Photomicrograph of a urine filtration membrane, 4× objective.
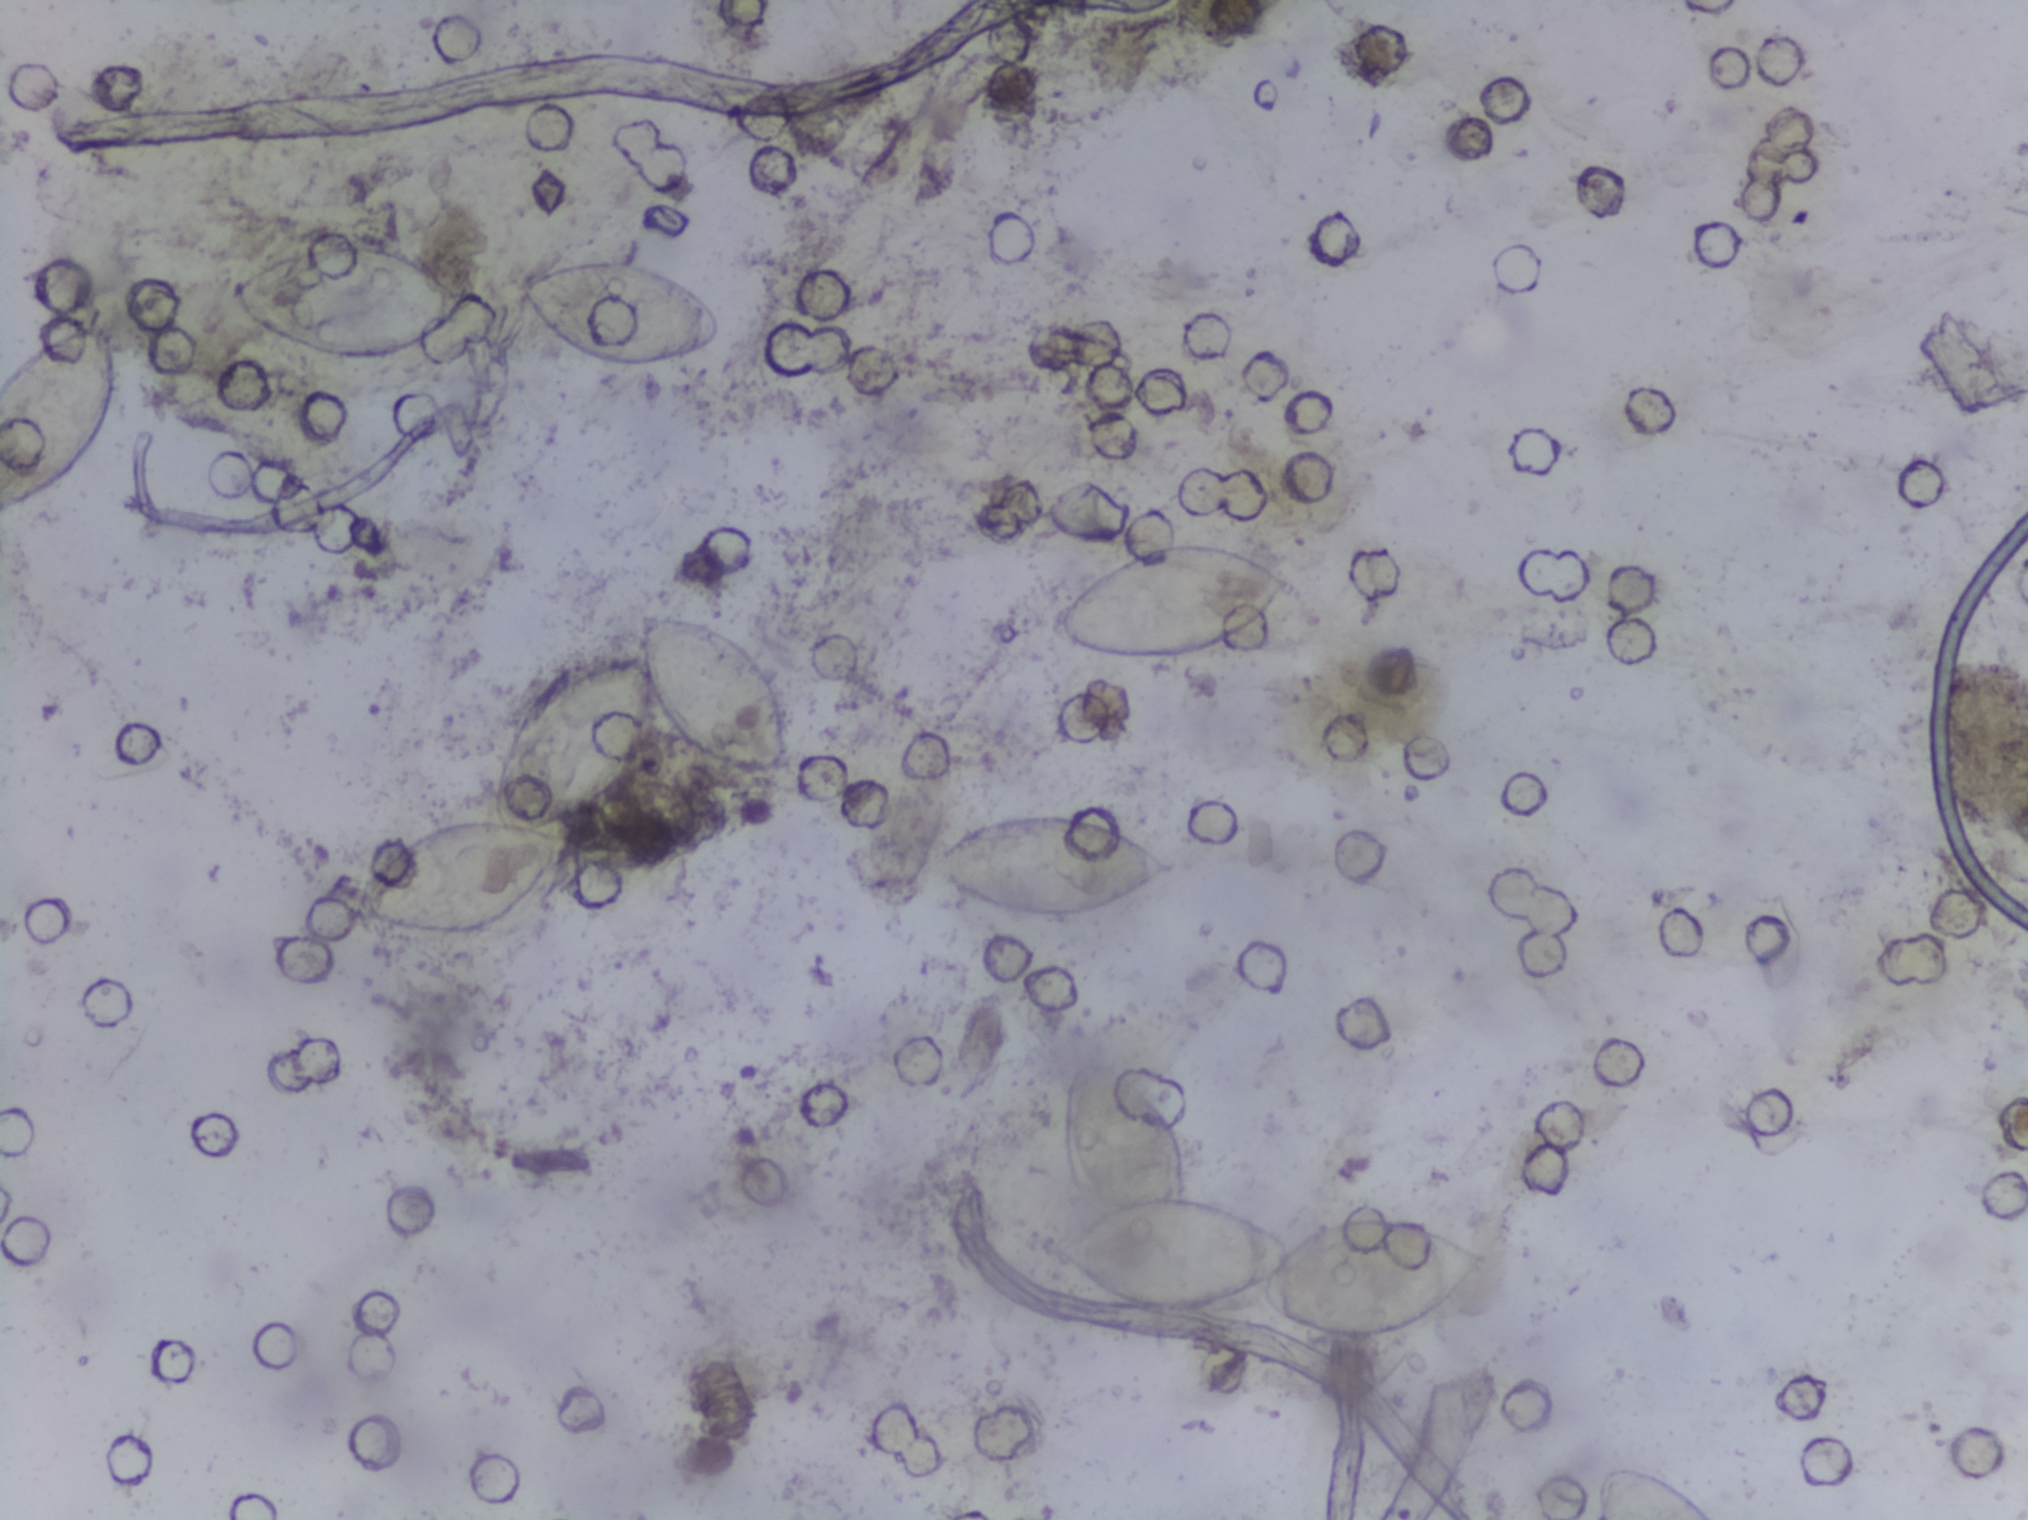
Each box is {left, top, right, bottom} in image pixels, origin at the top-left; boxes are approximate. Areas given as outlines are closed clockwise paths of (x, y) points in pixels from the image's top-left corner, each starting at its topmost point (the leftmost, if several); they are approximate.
Outlined Schistosoma egg areas, left to right:
1. box {0, 319, 126, 522} (reaching the left edge of the frame)
2. box {230, 238, 476, 359}
3. outline (653, 610), (705, 612), (769, 662), (784, 697), (792, 750), (787, 775), (757, 779), (712, 768), (656, 706), (650, 747), (635, 779), (603, 809), (560, 826), (570, 838), (568, 854), (512, 930), (475, 943), (412, 943), (350, 918), (355, 882), (388, 846), (445, 816), (496, 813), (494, 767), (521, 706), (539, 684), (571, 664), (631, 648), (633, 620) (a cluster of eggs)
4. box {518, 255, 723, 366}
5. box {925, 804, 1184, 917}
6. outline (1081, 1056), (1112, 1062), (1146, 1083), (1158, 1115), (1187, 1143), (1195, 1192), (1232, 1196), (1298, 1237), (1347, 1212), (1405, 1212), (1485, 1242), (1486, 1269), (1450, 1307), (1384, 1339), (1312, 1343), (1282, 1326), (1260, 1299), (1200, 1320), (1171, 1321), (1125, 1309), (1045, 1251), (1052, 1235), (1093, 1215), (1063, 1166), (1061, 1091), (1067, 1070) (a cluster of eggs)
7. box {1051, 530, 1302, 665}
8. box {1589, 1464, 1720, 1519} (reaching the bottom edge of the frame)
The marked pixels themselves, not the boxes and the outlines around them, cover about 7.3% of the image. A single outlined area may contain several eggs.